Urine filter membrane photographed through a 4× microscope objective.
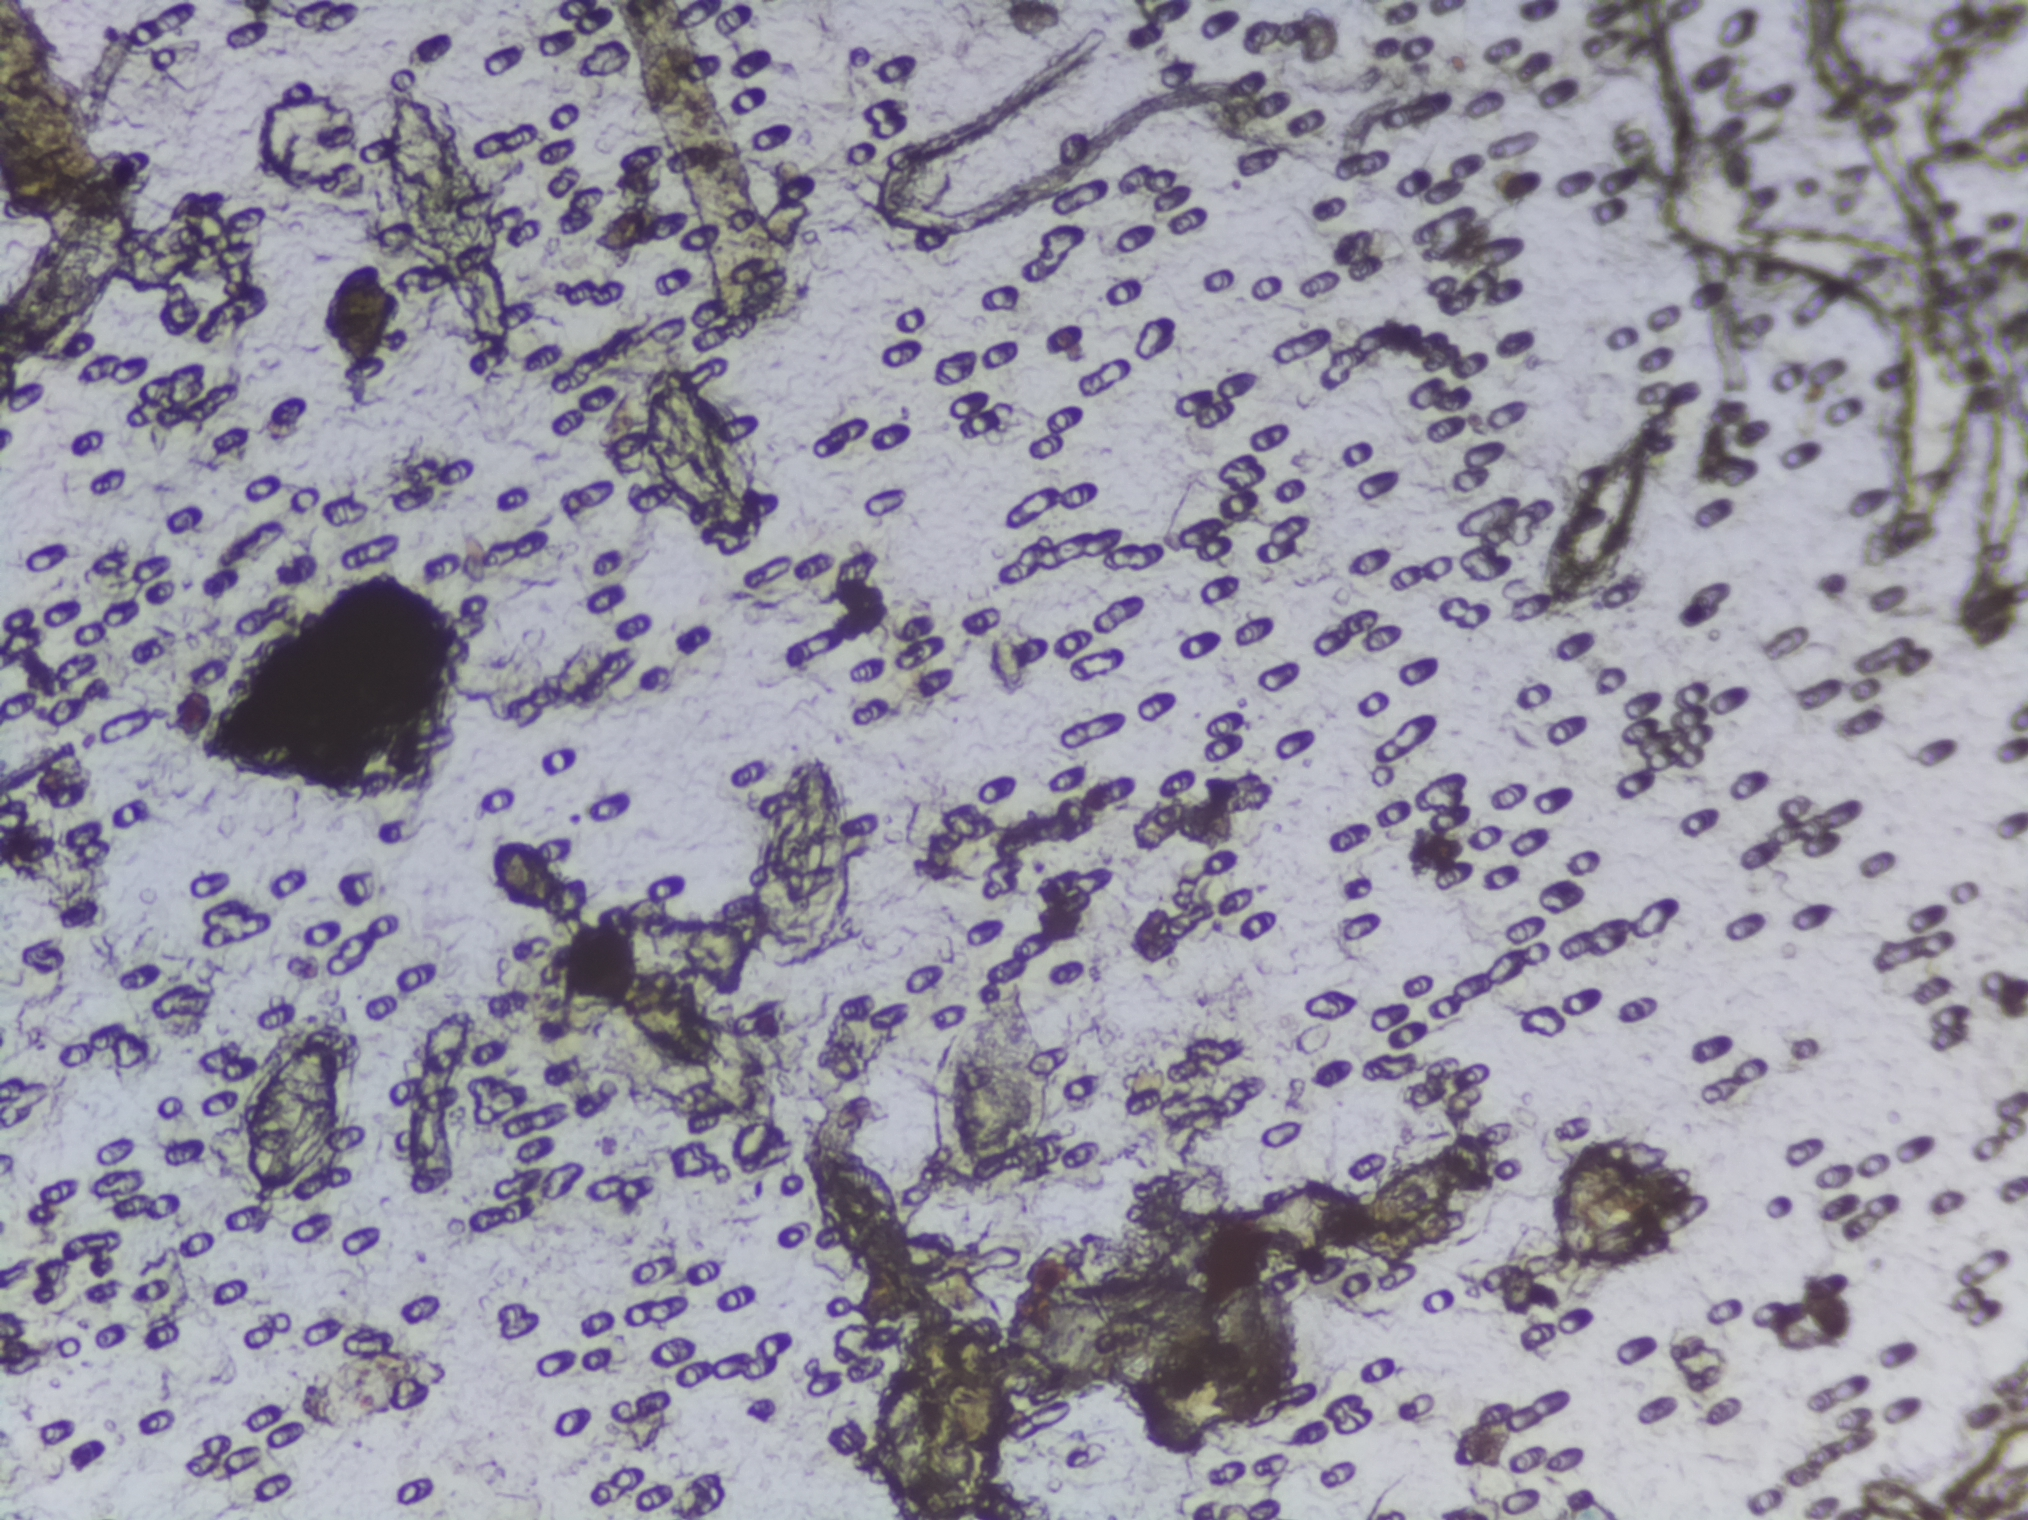
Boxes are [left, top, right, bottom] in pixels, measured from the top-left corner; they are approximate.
Areas outlined as Schistosoma eggs: [236, 1009, 375, 1217]; [366, 82, 526, 281]; [631, 350, 765, 551]; [730, 744, 852, 980]; [929, 971, 1089, 1182]. A single outlined area may contain several eggs.